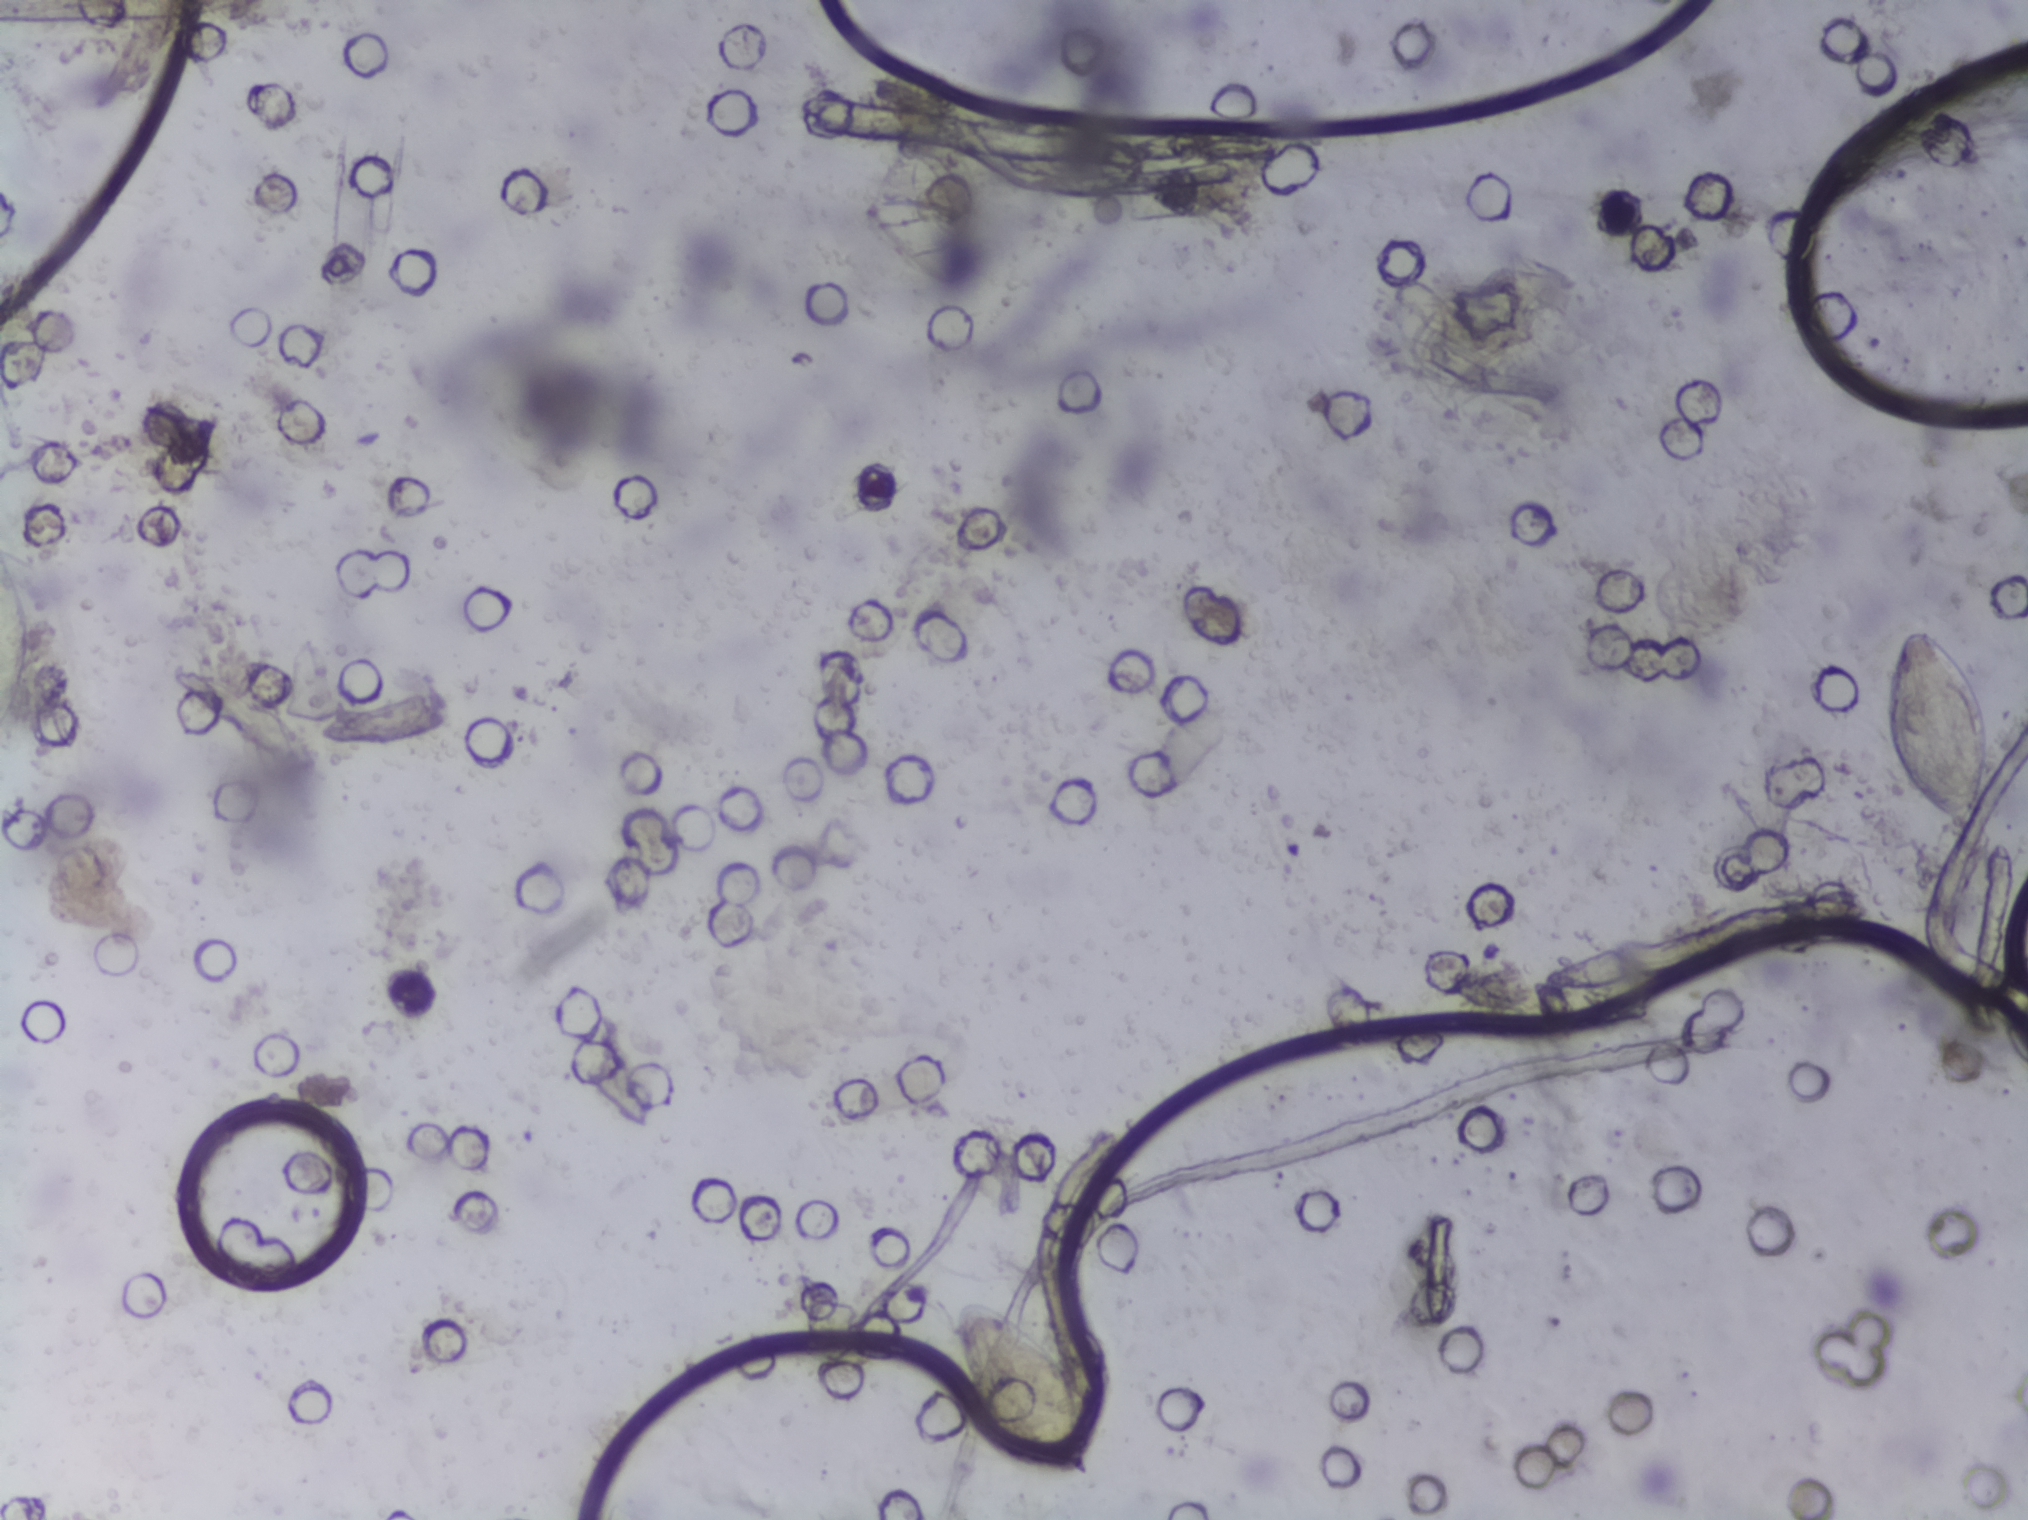
Microscope photograph (4× objective) of a membrane that a urine sample was filtered through.
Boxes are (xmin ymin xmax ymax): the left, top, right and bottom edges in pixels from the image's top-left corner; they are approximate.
Three areas of this image are outlined as Schistosoma eggs, from left to right: (xmin=0 ymin=537 xmax=28 ymax=725) (reaching the left edge of the frame); (xmin=953 ymin=1299 xmax=1097 ymax=1480); (xmin=1880 ymin=625 xmax=1988 ymax=832). Eggs that touch can end up inside the same outlined area.